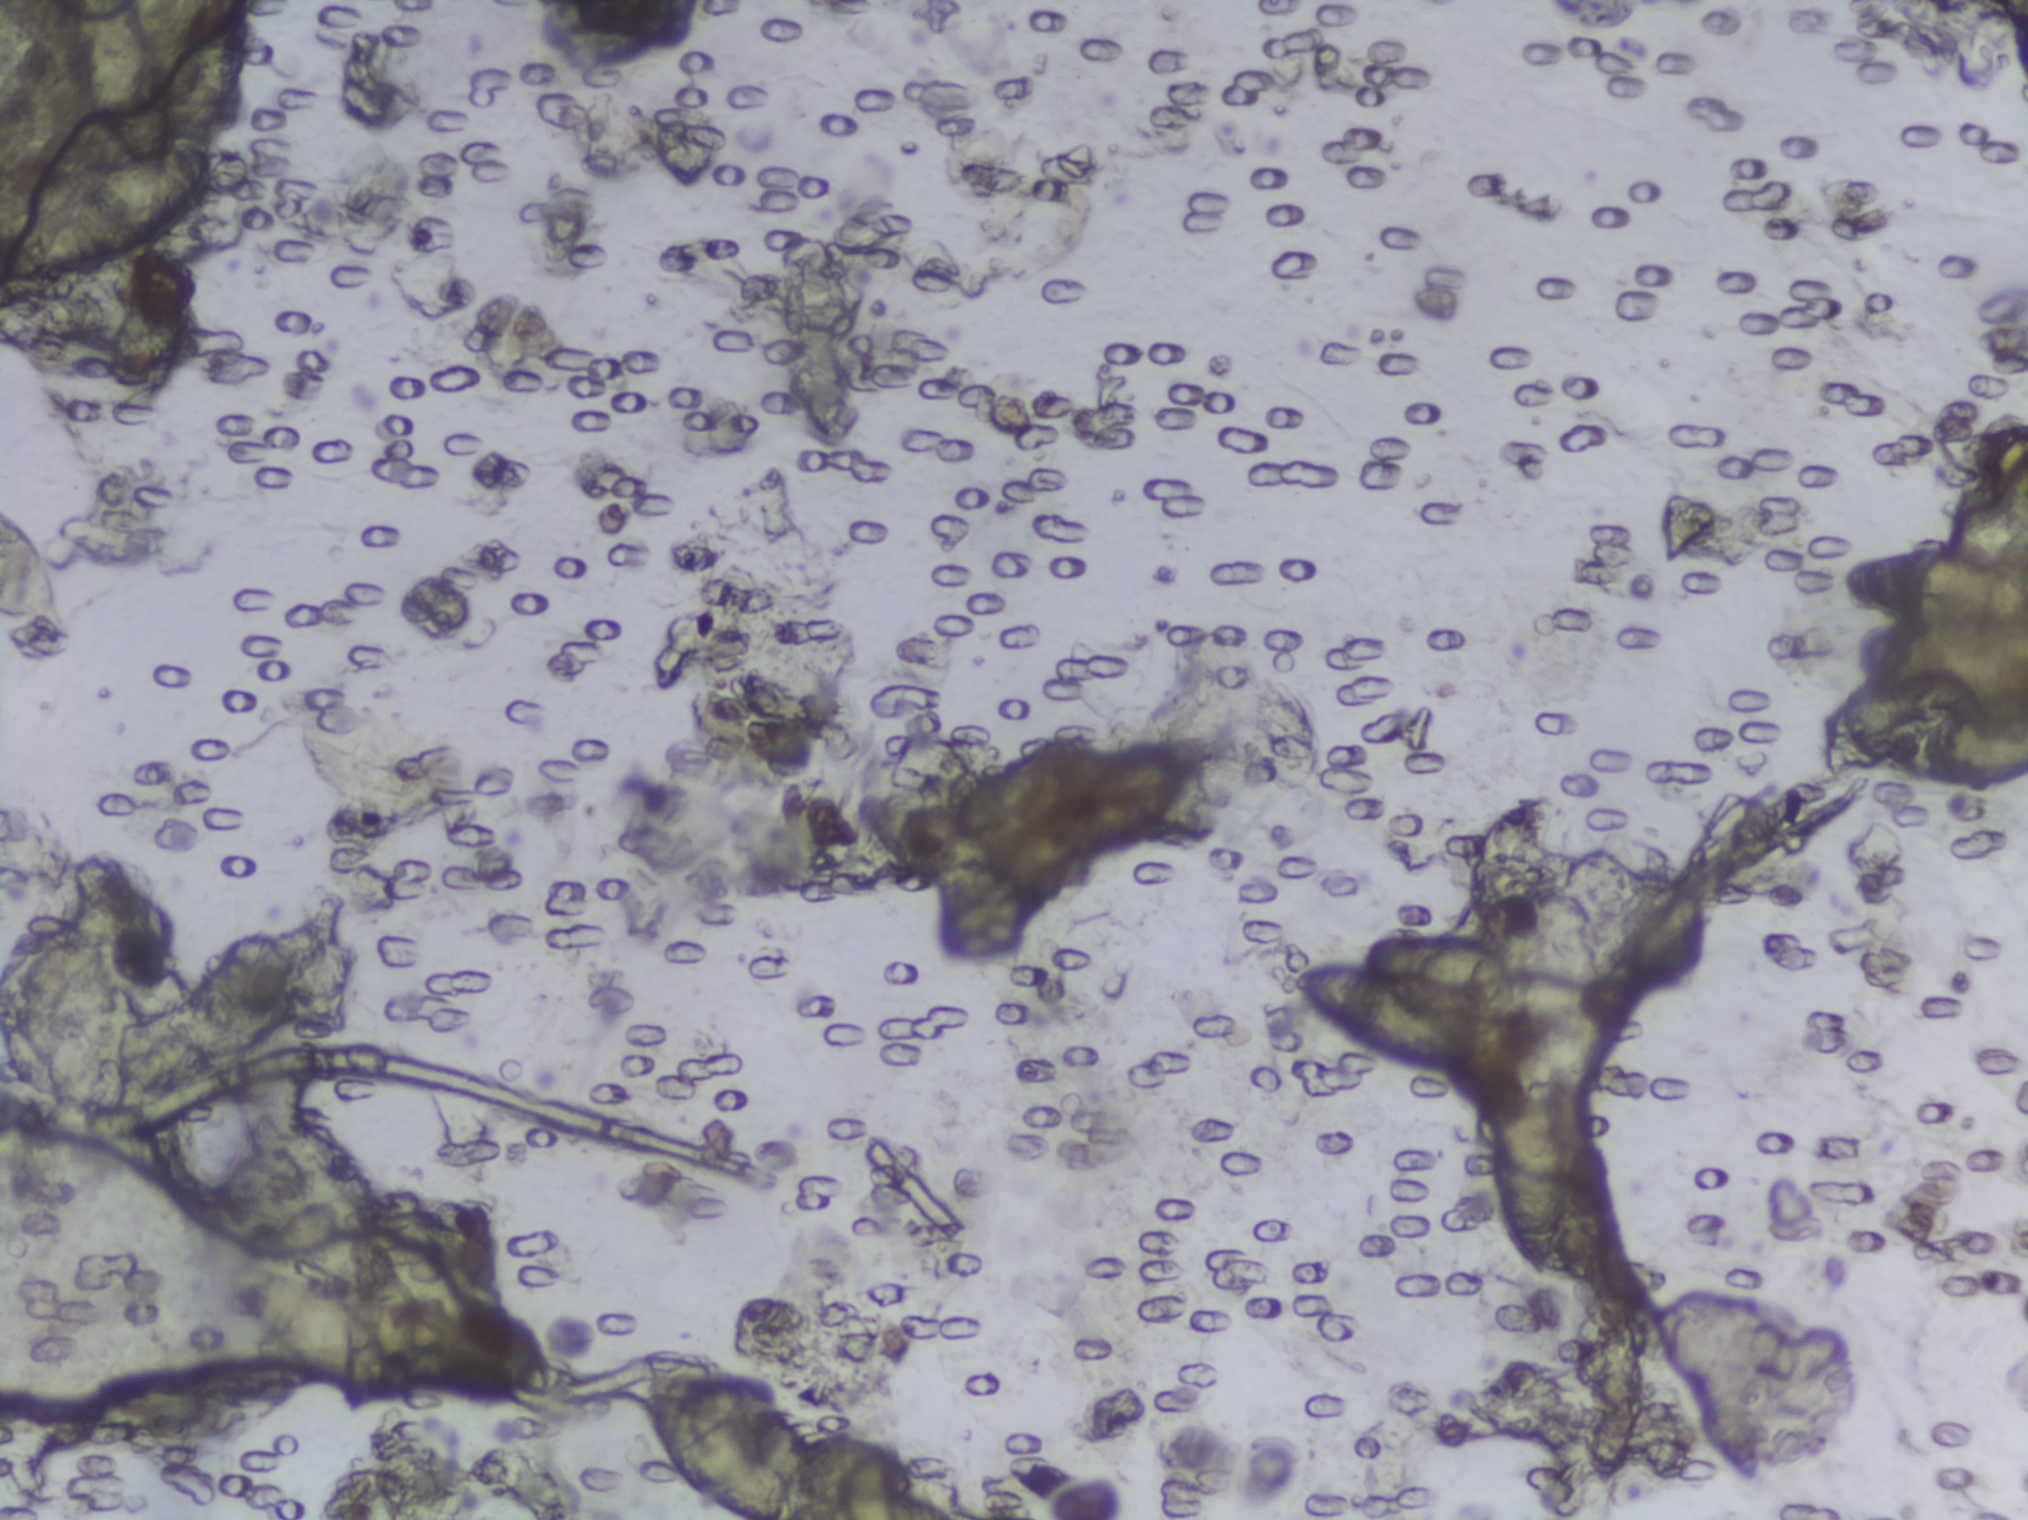
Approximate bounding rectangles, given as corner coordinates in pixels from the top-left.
The expert annotation outlines Schistosoma eggs at (x1=0, y1=498, x2=70, y2=640) (reaching the left edge of the frame); (x1=33, y1=0, x2=212, y2=268) (reaching the top edge of the frame); (x1=642, y1=1384, x2=794, y2=1519) (reaching the bottom edge of the frame); (x1=1300, y1=926, x2=1513, y2=1073); (x1=1488, y1=1085, x2=1571, y2=1277); (x1=1830, y1=536, x2=2027, y2=794) (reaching the right edge of the frame) (left to right). Marked pixels, not the boxes around them: about 4.0% of the image. A single outlined area may contain several eggs. Any one outlined egg may, rarely, be S. mansoni rather than S. haematobium.
One field of view of a urine filter membrane, 4× objective, 2028 × 1520 pixels.